Photograph from an automated digital microscope: urine filter membrane, 4× objective. The field of view is about 1.5 mm × 1.1 mm.
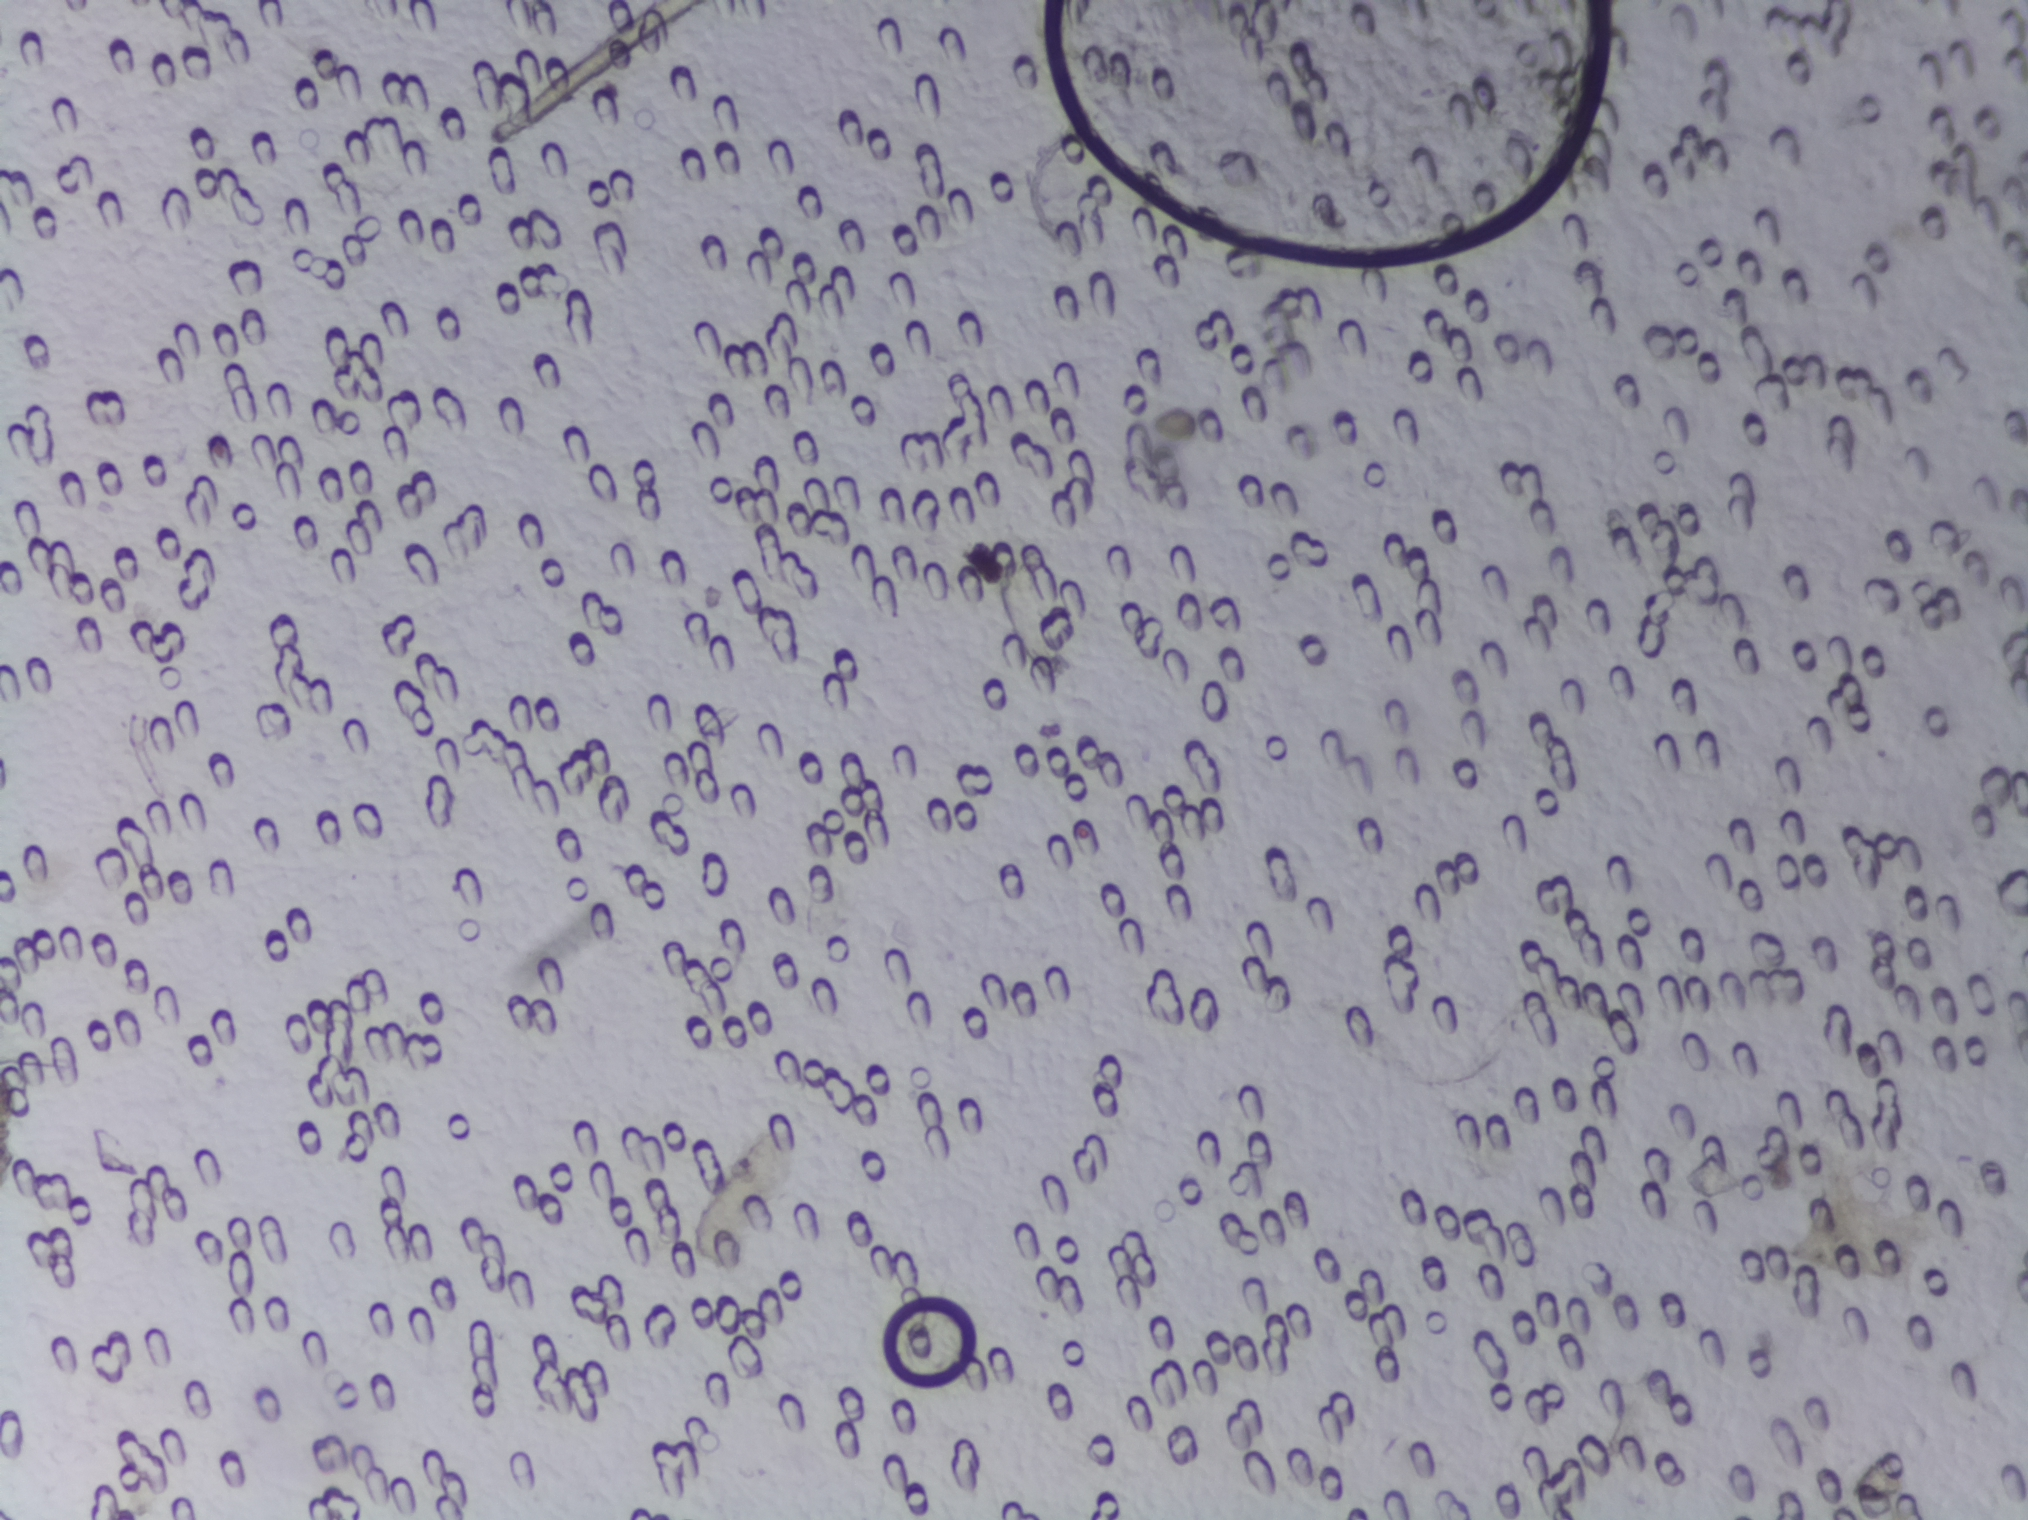
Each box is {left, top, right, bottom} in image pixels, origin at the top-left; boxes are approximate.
Findings: one area outlined as Schistosoma eggs. Location: {998, 524, 1074, 694}. Marked pixels, not the box around them: about 0.3% of the image. Eggs that touch can end up inside the same outlined area.